One field of view of a urine filter membrane, 4× objective, 2028 × 1520 pixels. Field of view: about 1.5 mm wide and 1.1 mm high.
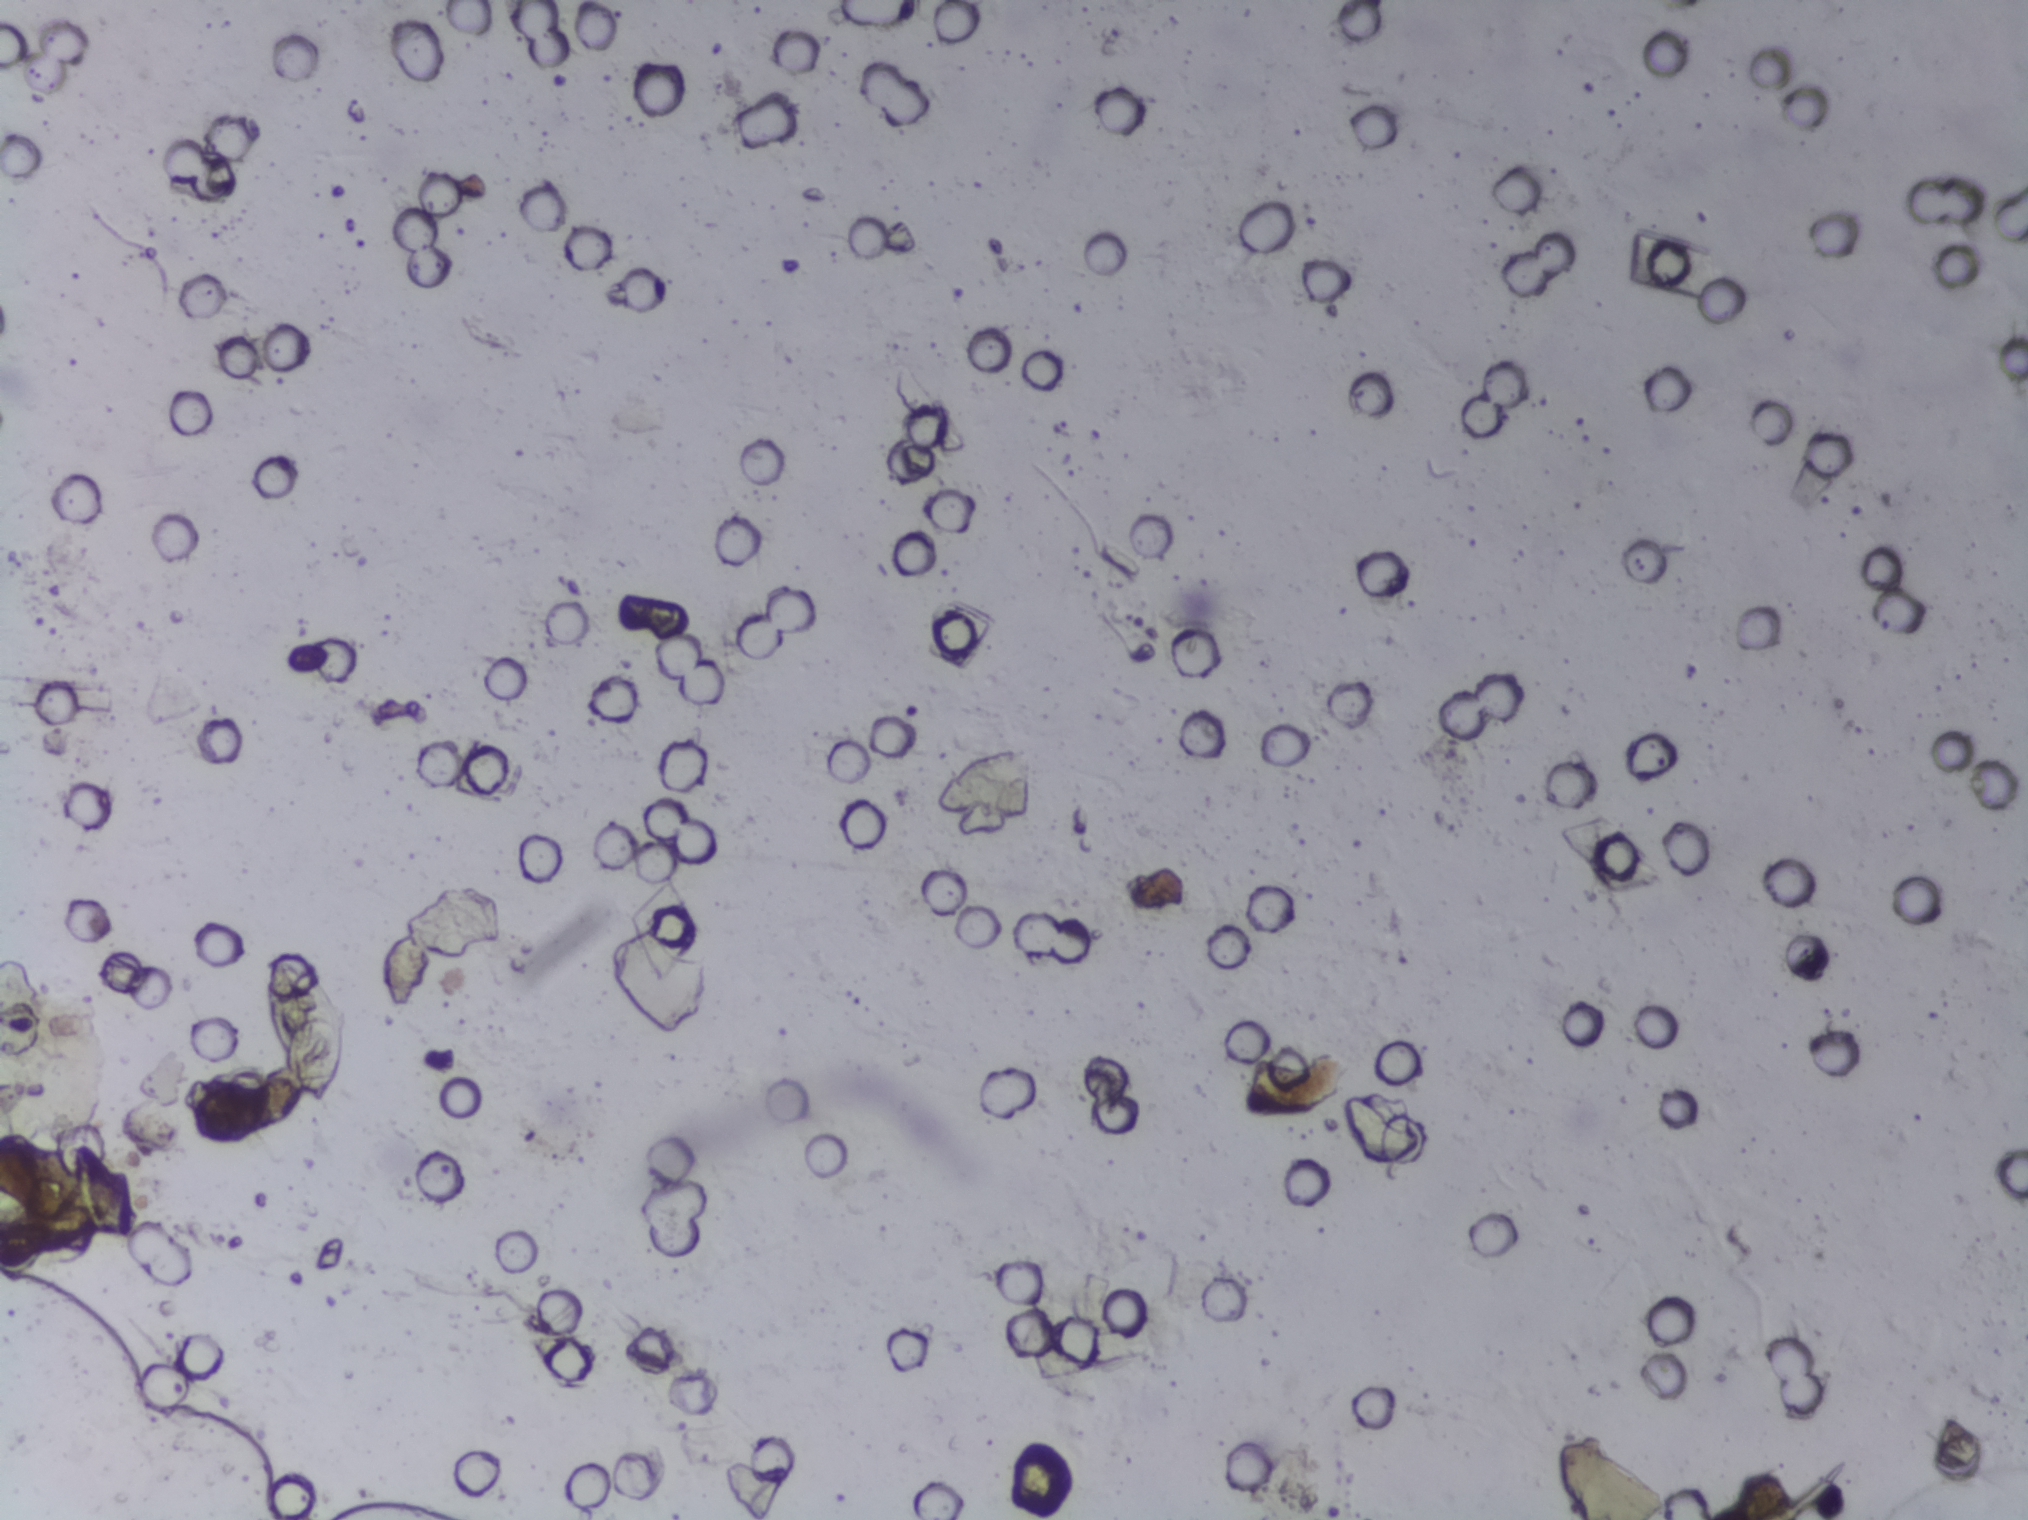
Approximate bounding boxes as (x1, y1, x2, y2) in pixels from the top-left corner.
Schistosoma egg areas, outlined: (266, 948, 344, 1105). About 0.3% of the image's pixels are marked (the marked pixels themselves, not the box around them). An outlined area can hold more than one egg.